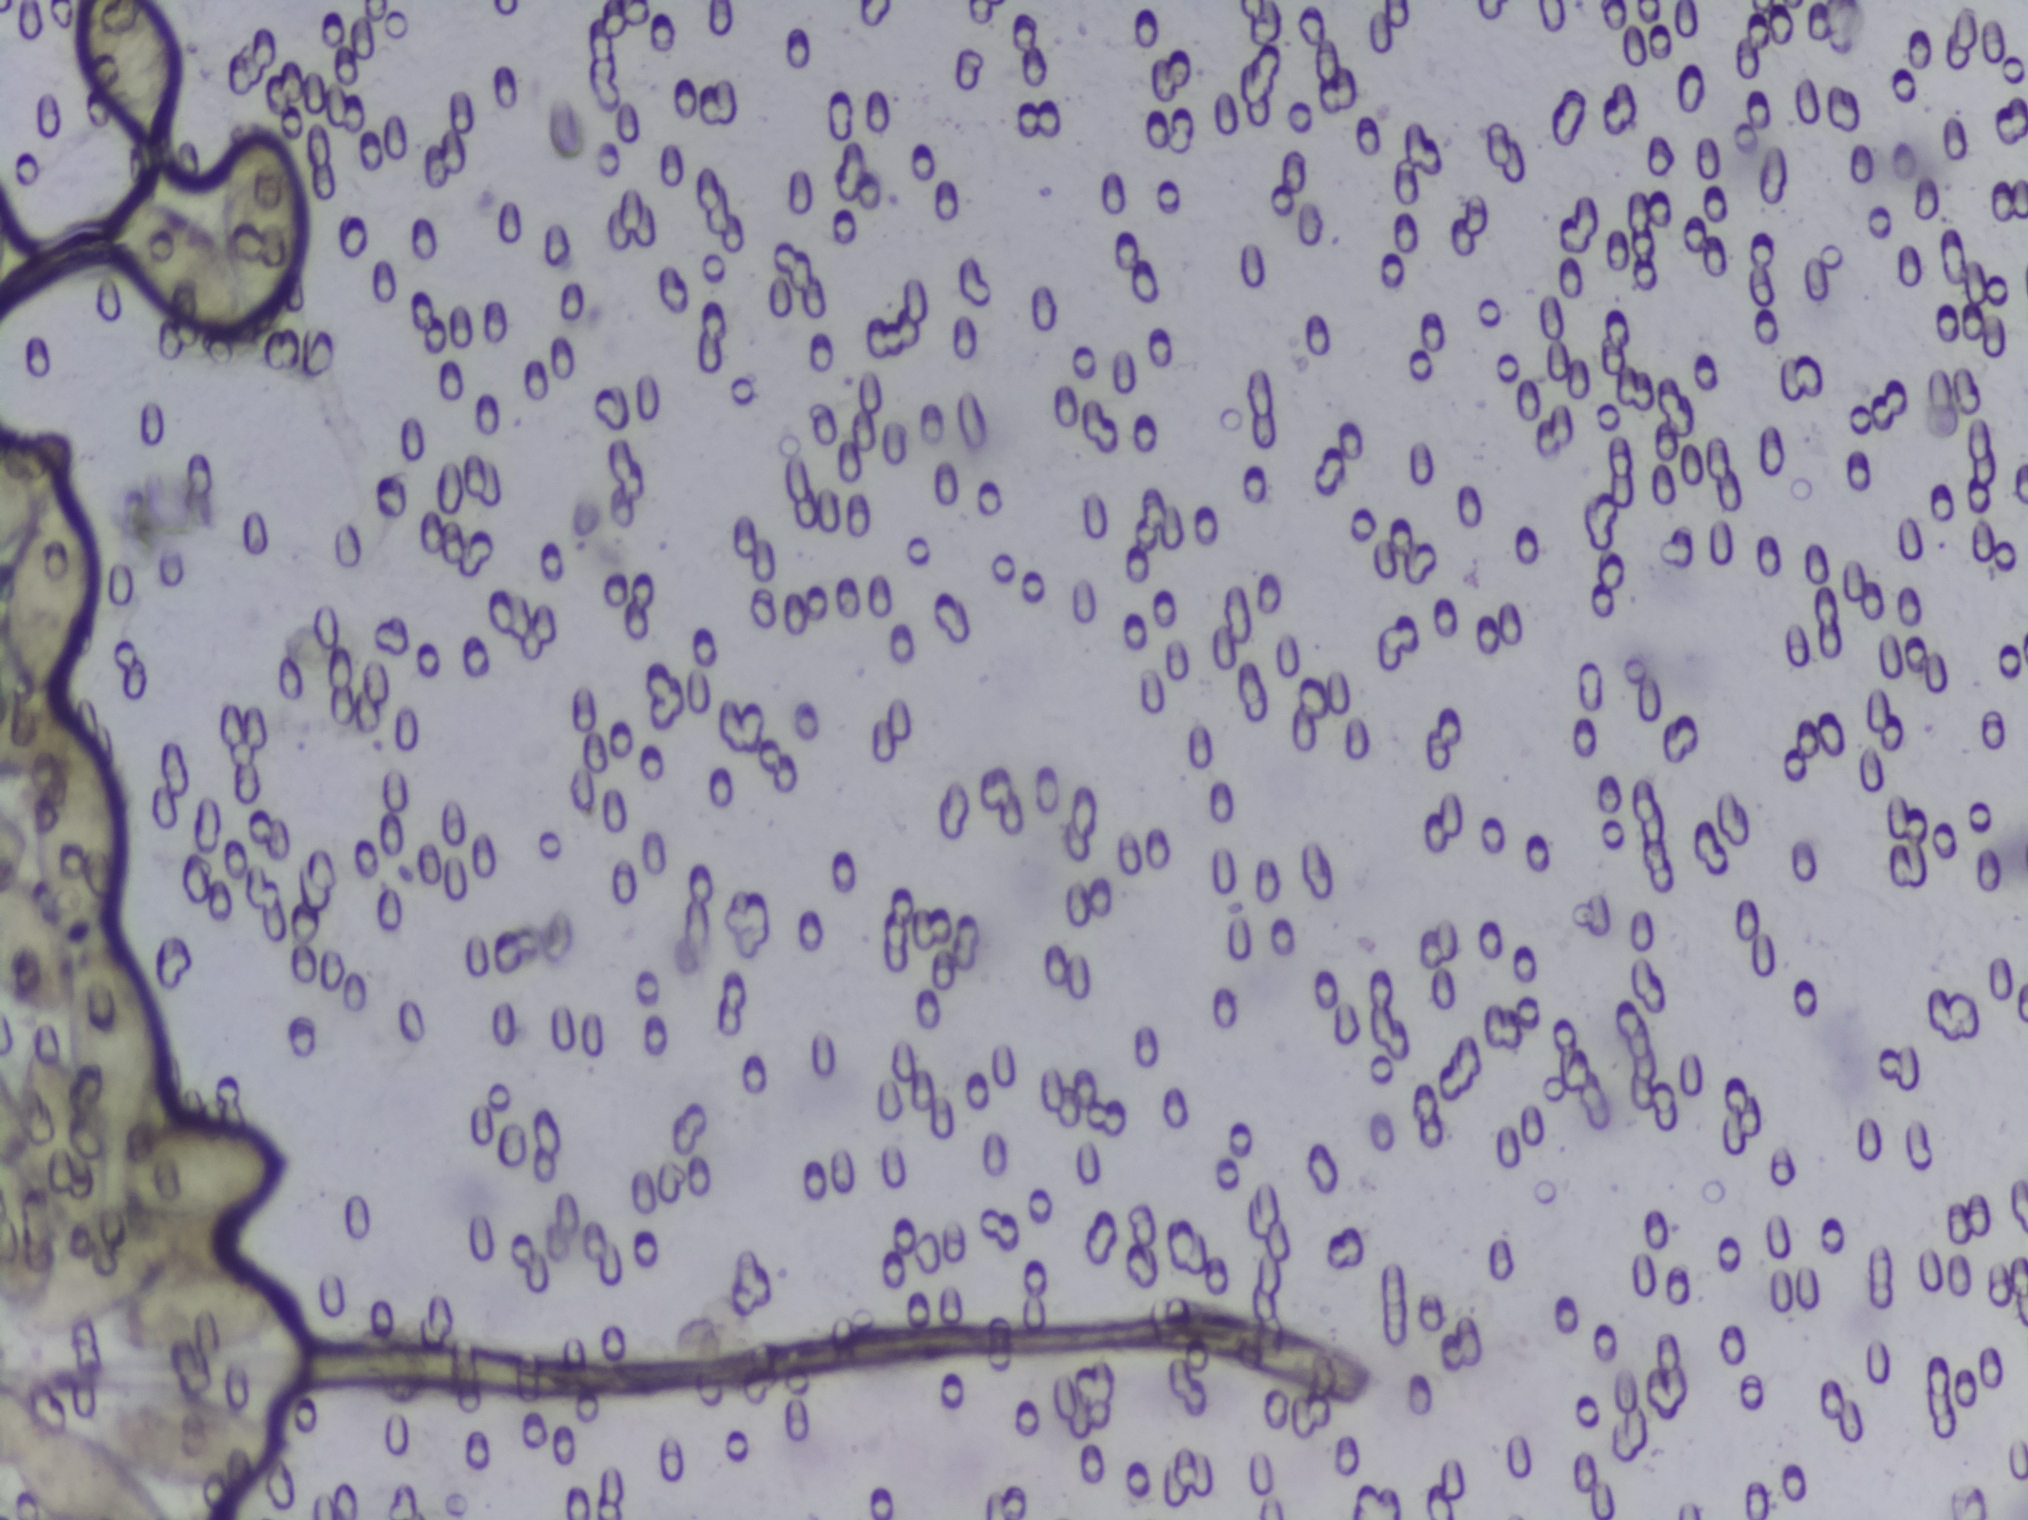
Microscope photograph (4× objective) of a membrane that a urine sample was filtered through.
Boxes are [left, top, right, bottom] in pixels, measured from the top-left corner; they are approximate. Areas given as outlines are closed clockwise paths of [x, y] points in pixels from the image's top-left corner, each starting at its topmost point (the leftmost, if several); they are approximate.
Findings: four areas outlined as Schistosoma eggs. Locations: outline [48, 431], [69, 437], [71, 471], [61, 492], [78, 497], [99, 530], [101, 584], [89, 652], [64, 689], [39, 700], [106, 755], [131, 815], [131, 886], [121, 908], [120, 941], [152, 981], [169, 1038], [169, 1076], [151, 1125], [237, 1118], [275, 1134], [293, 1154], [283, 1194], [271, 1207], [246, 1216], [232, 1253], [190, 1266], [256, 1268], [297, 1295], [296, 1313], [282, 1332], [233, 1352], [126, 1351], [100, 1342], [98, 1314], [51, 1335], [0, 1338], [0, 1151], [9, 1146], [26, 1058], [40, 1047], [56, 1047], [55, 1021], [39, 1020], [0, 995], [0, 861], [40, 884], [28, 823], [35, 776], [0, 777], [0, 686], [24, 692], [0, 652], [0, 442] (a cluster of eggs; reaching the left edge of the frame); box [0, 1368, 290, 1519] (reaching the left and bottom edges of the frame); box [80, 0, 175, 144] (reaching the top edge of the frame); box [110, 127, 307, 342]. A single outlined area may contain several eggs.